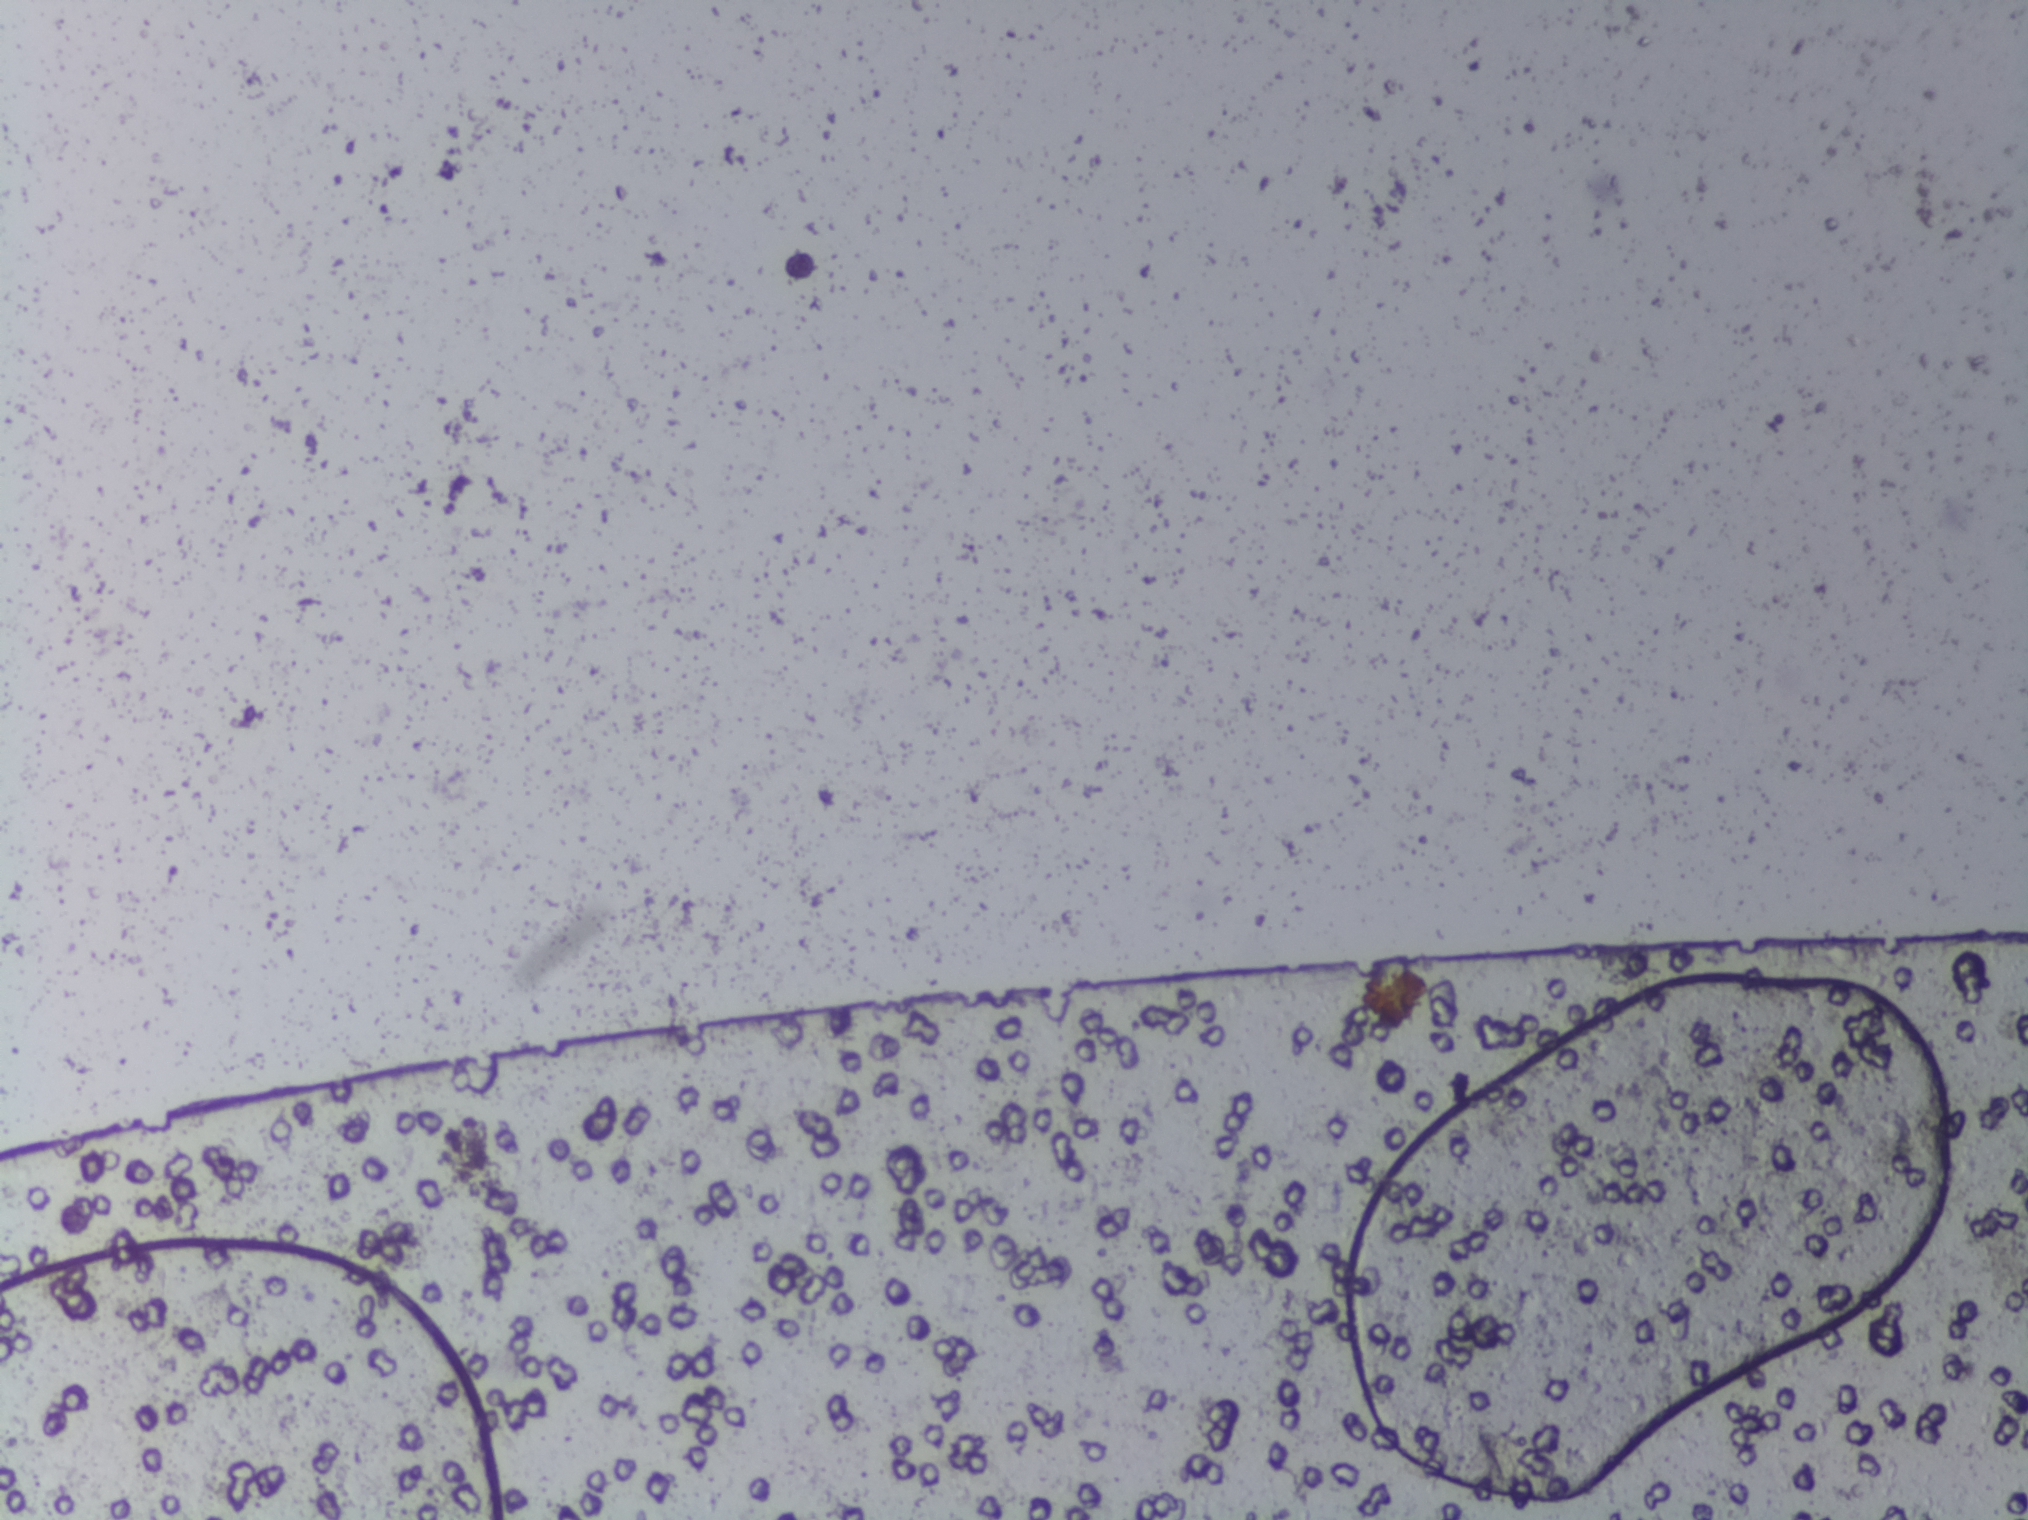
One field of view of a urine filter membrane, 4× objective, 2028 × 1520 pixels. Field of view: about 1.5 mm wide and 1.1 mm high.
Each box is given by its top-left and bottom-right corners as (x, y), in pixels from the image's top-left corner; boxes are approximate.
The expert annotation outlines no Schistosoma egg in this image.